Urine filtration membrane under a 4× objective, photographed by an automated digital microscope.
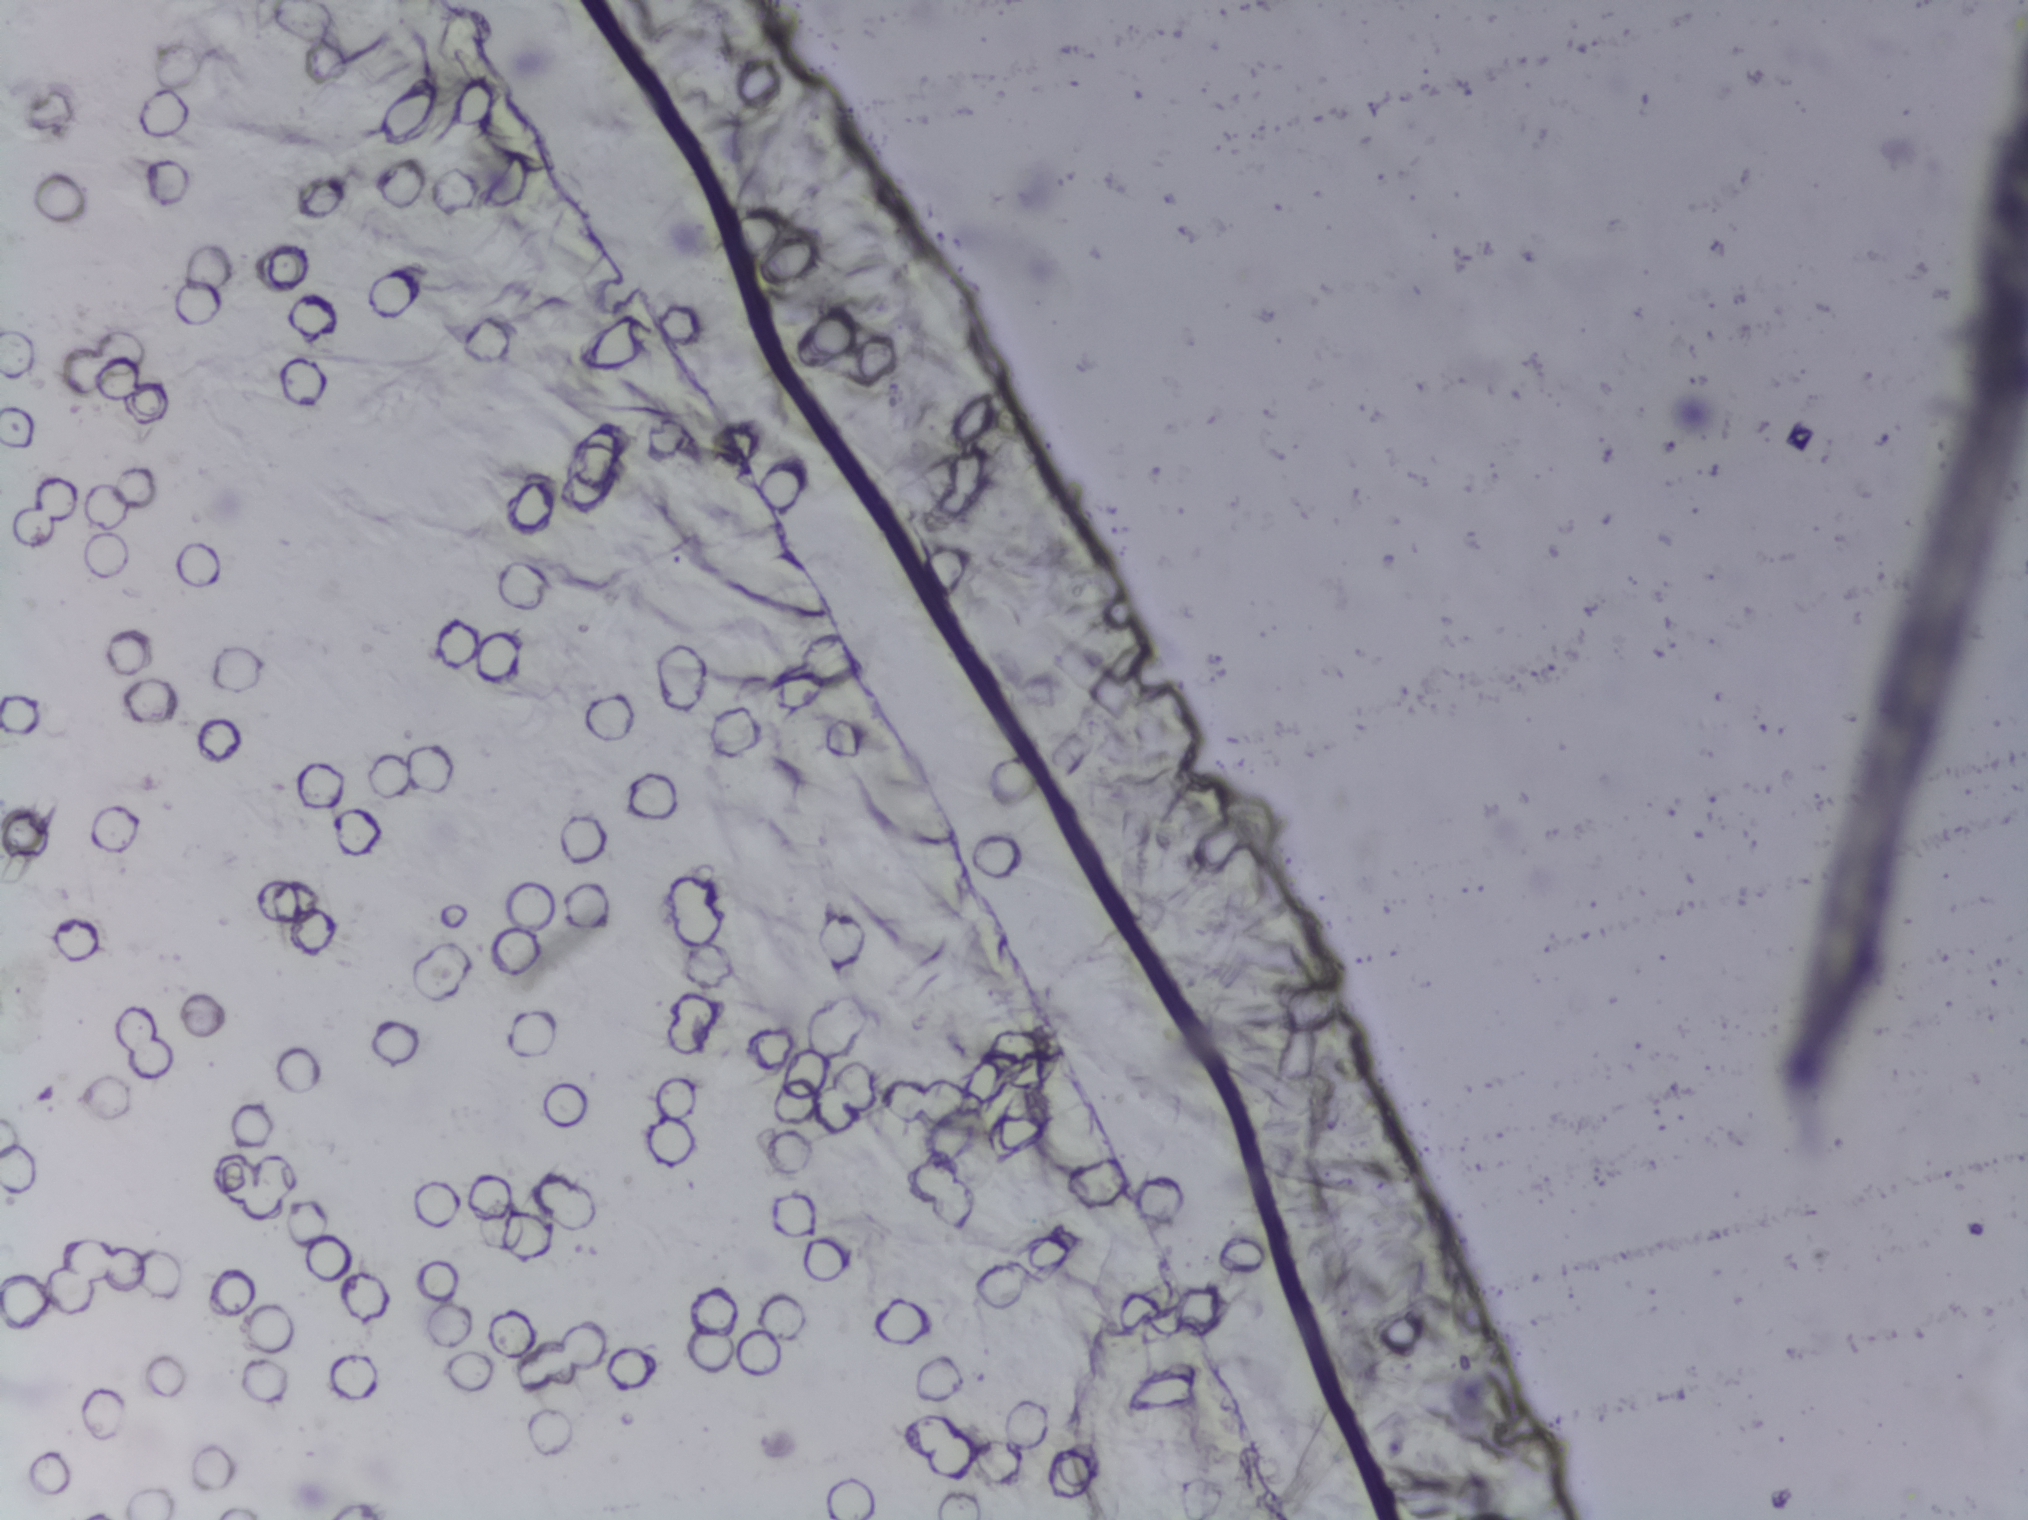
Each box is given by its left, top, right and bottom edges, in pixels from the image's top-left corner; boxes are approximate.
The expert annotation marks no Schistosoma egg in this field of view.